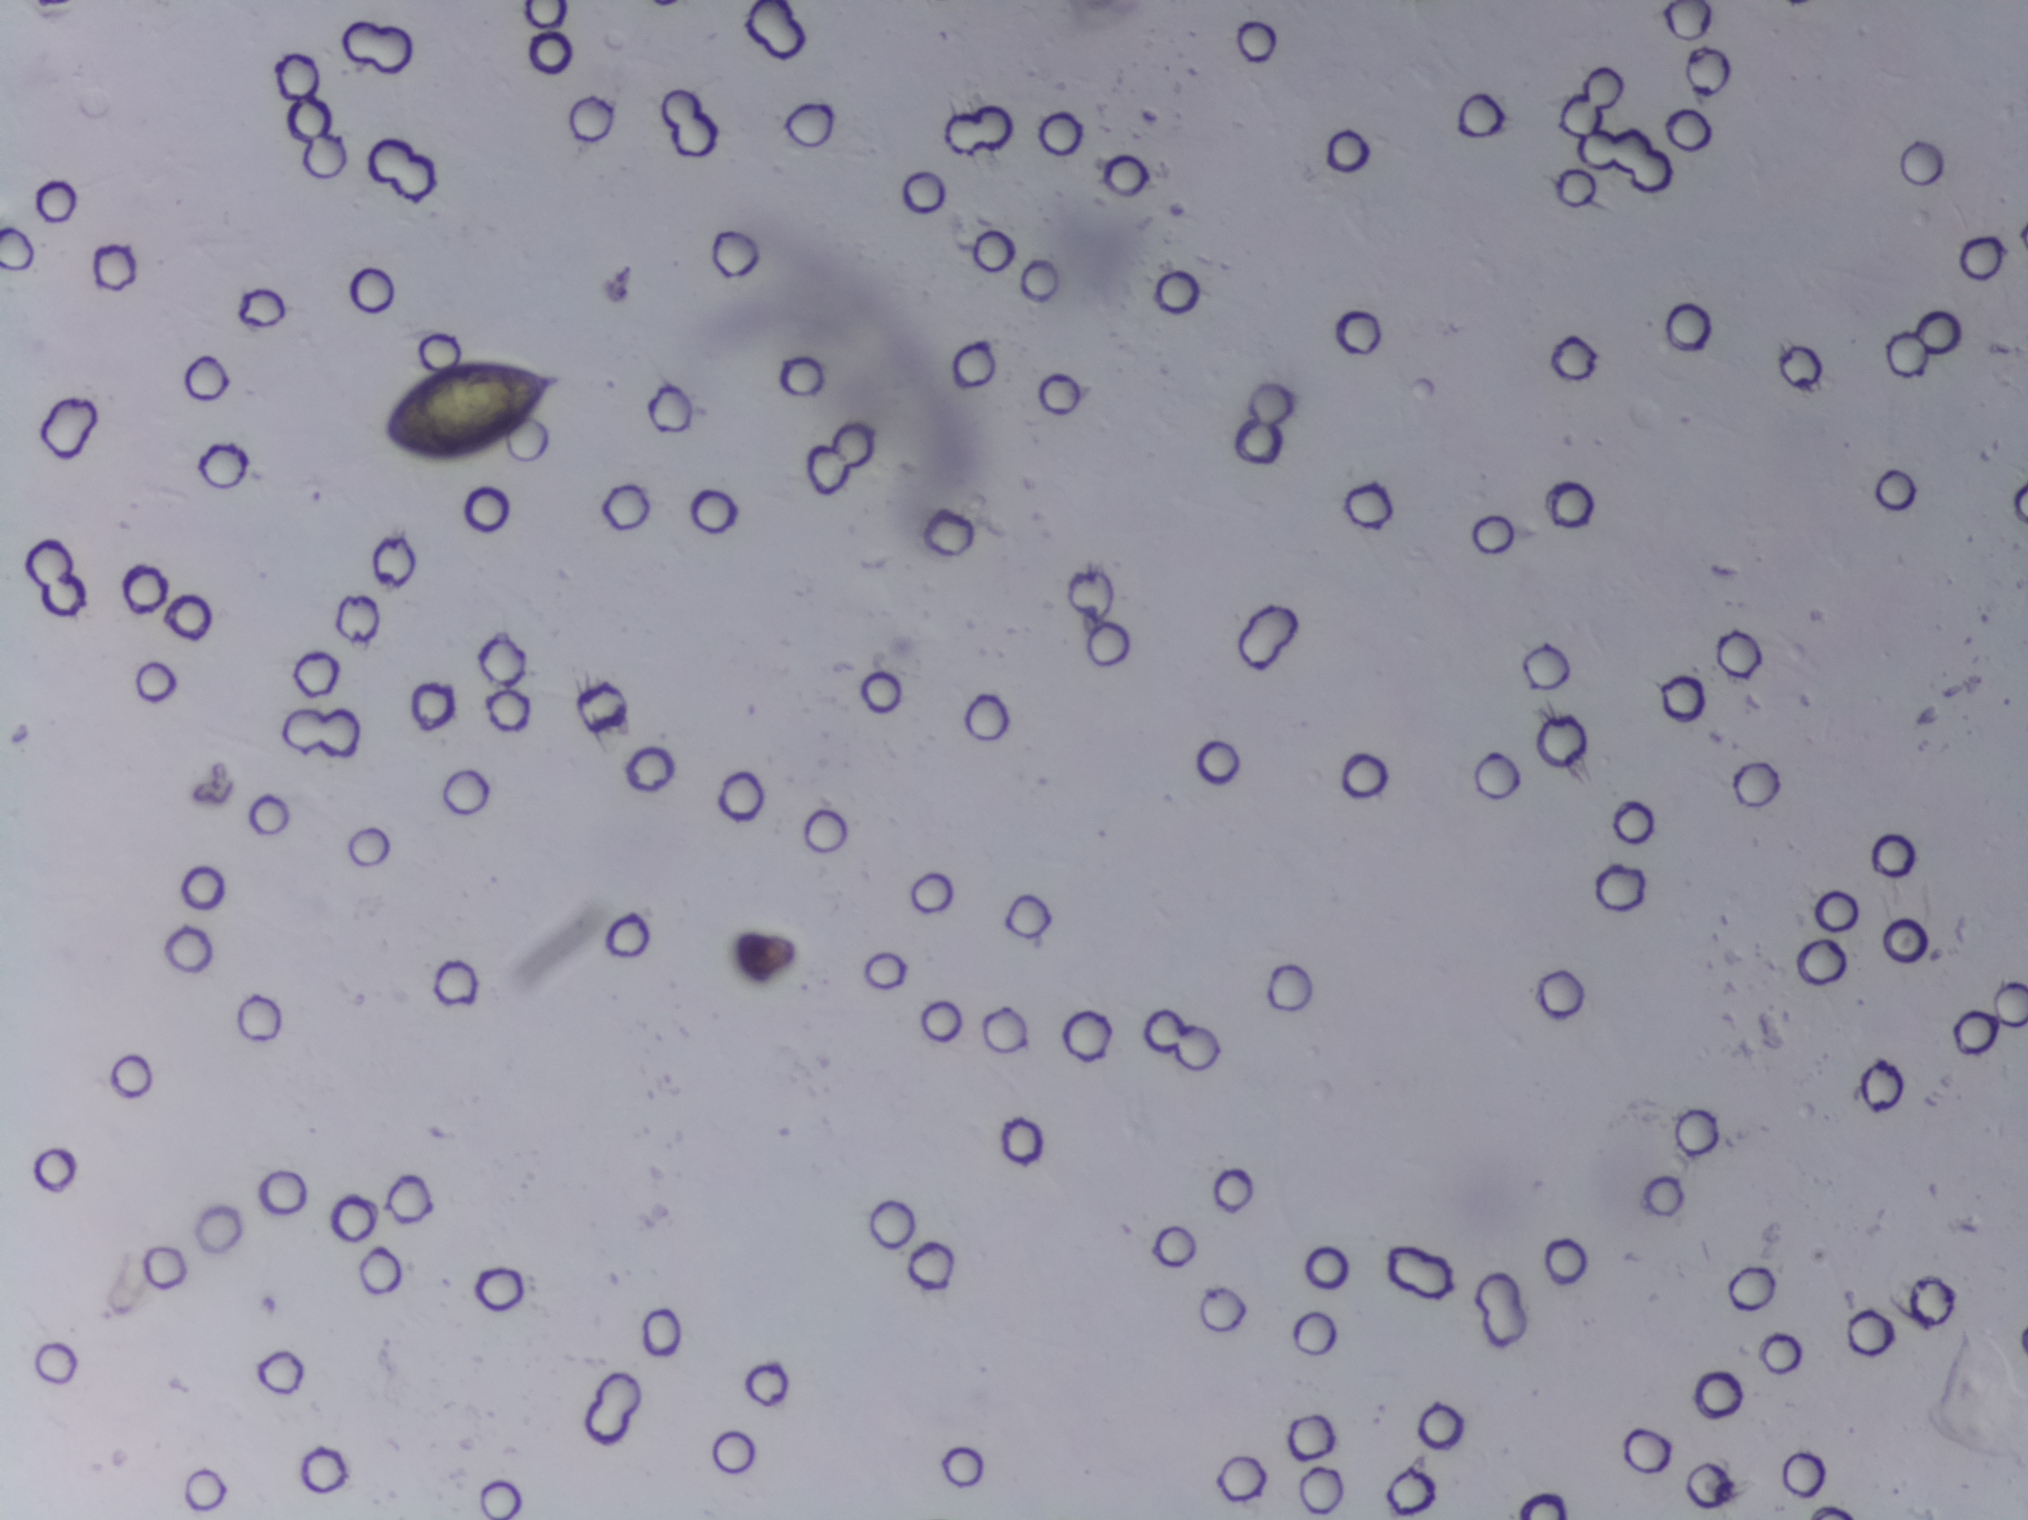
Urine filter membrane photographed through a 4× microscope objective.
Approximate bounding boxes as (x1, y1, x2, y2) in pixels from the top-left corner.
Schistosoma eggs are outlined in the expert annotation at (375, 356, 566, 463). The marked pixels themselves, not the box around them, cover about 0.5% of the image. Eggs that touch can end up inside the same outlined area.